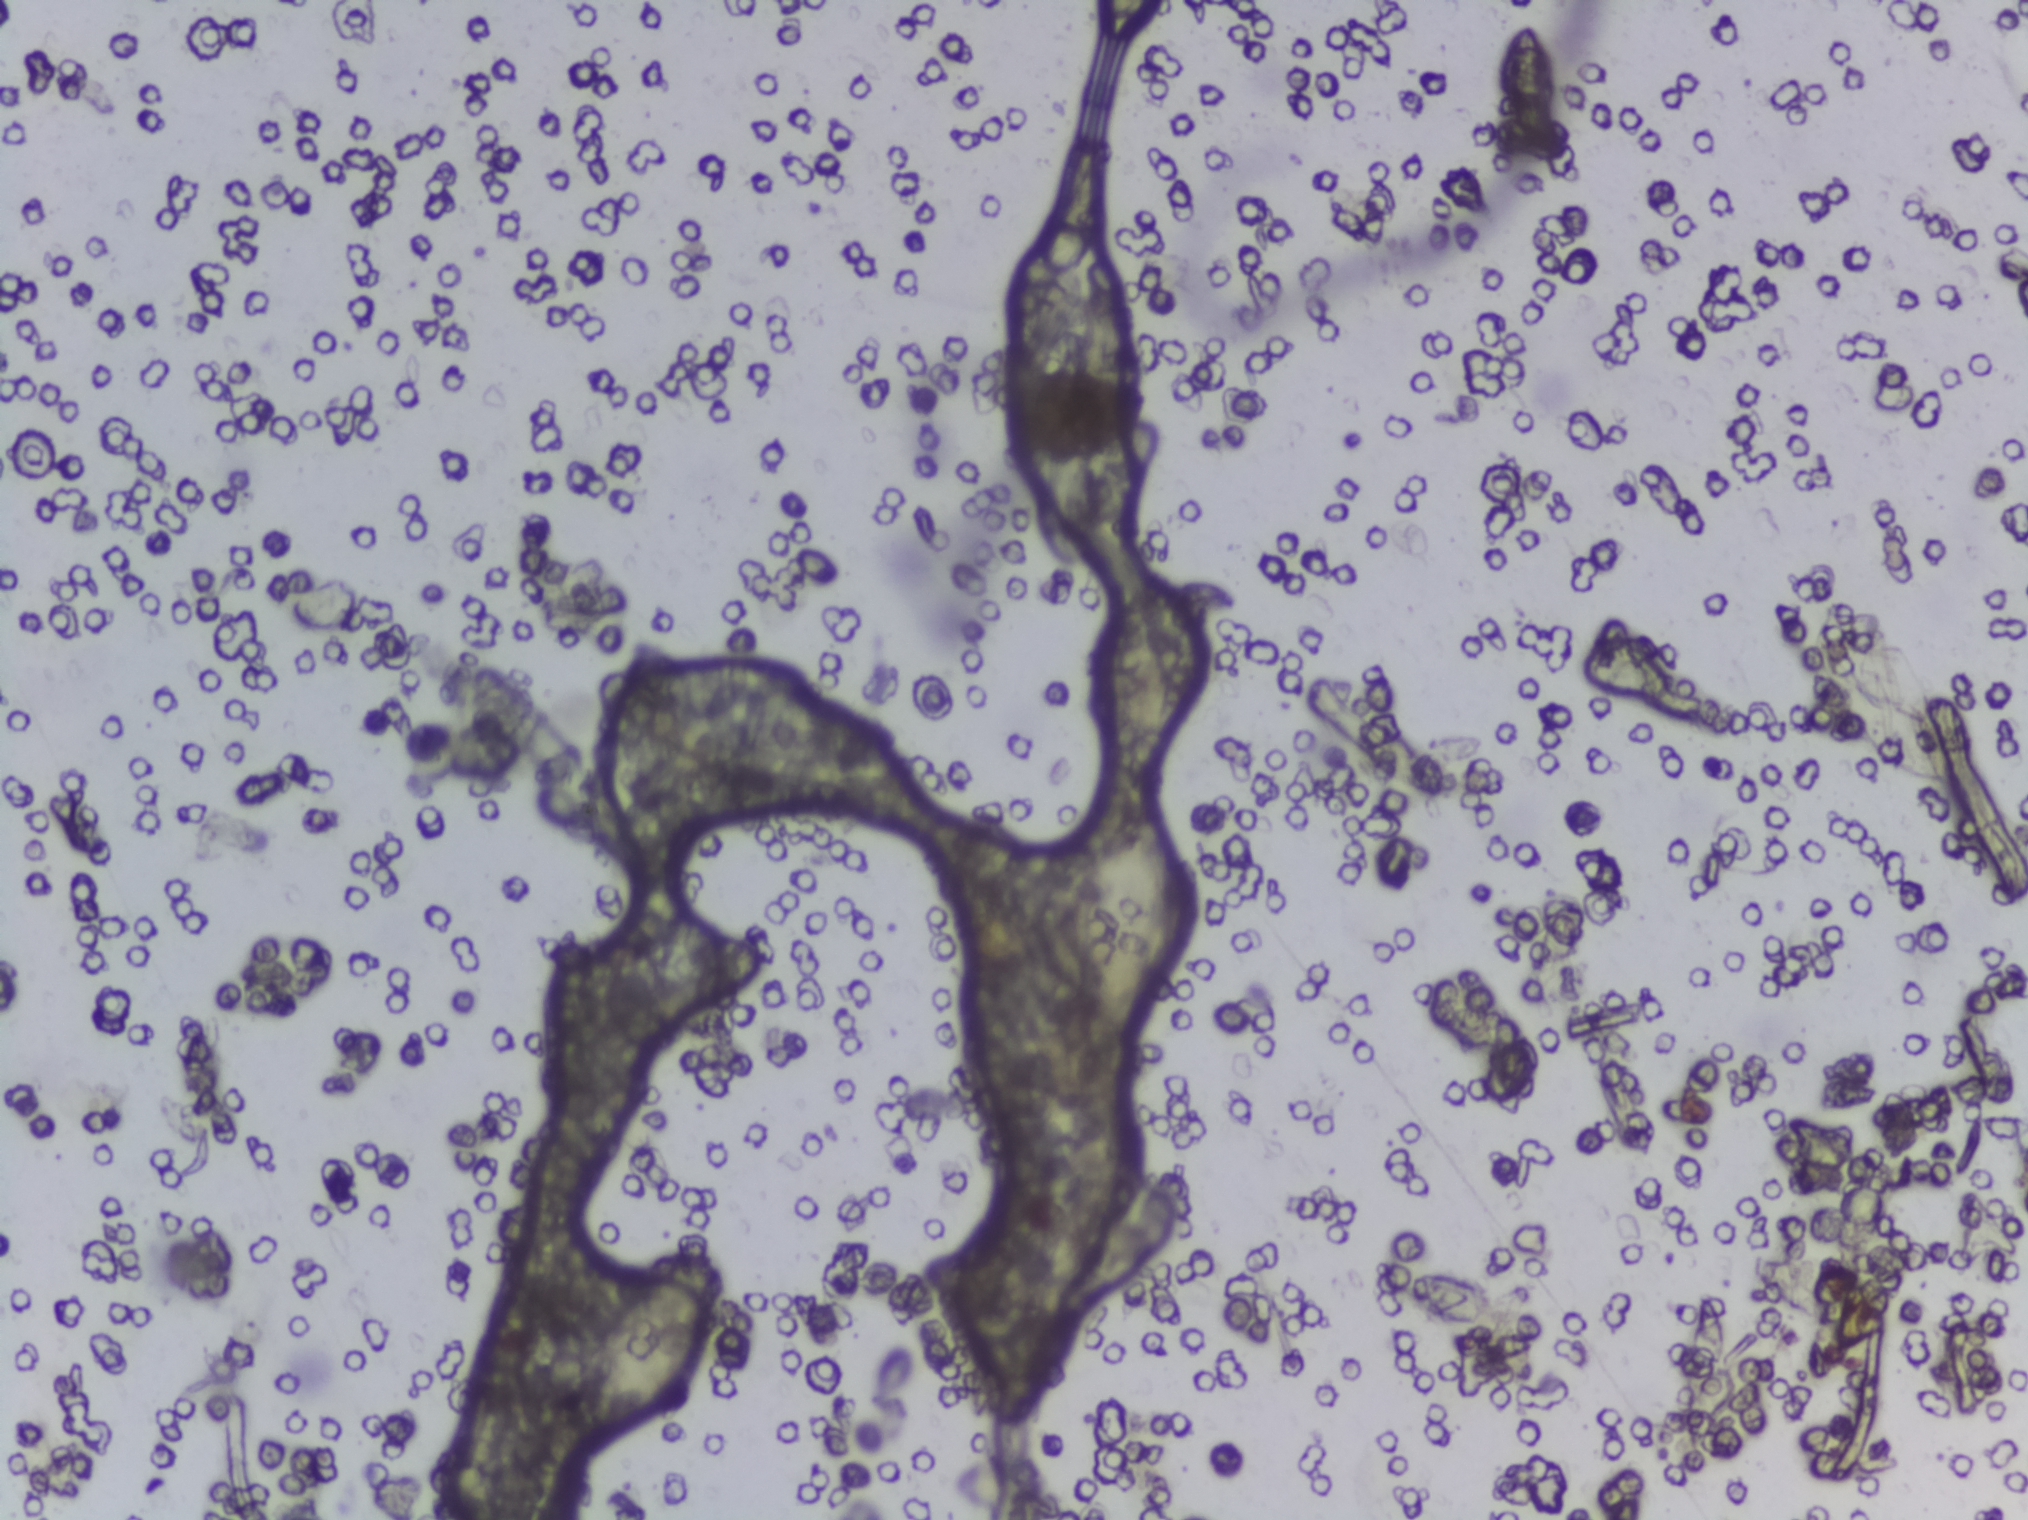
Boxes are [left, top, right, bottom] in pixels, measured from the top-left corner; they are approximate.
Schistosoma eggs are outlined in three areas of this image, listed from left to right: [589, 1252, 720, 1436]; [1068, 806, 1178, 1040]; [1818, 607, 1950, 780]. Marked pixels, not the boxes around them: about 1.5% of the image. A single outlined area may contain several eggs.
Photomicrograph of a urine filtration membrane, 4× objective. The image covers about 1.5 × 1.1 mm of the membrane.